Microscope photograph (4× objective) of a membrane that a urine sample was filtered through.
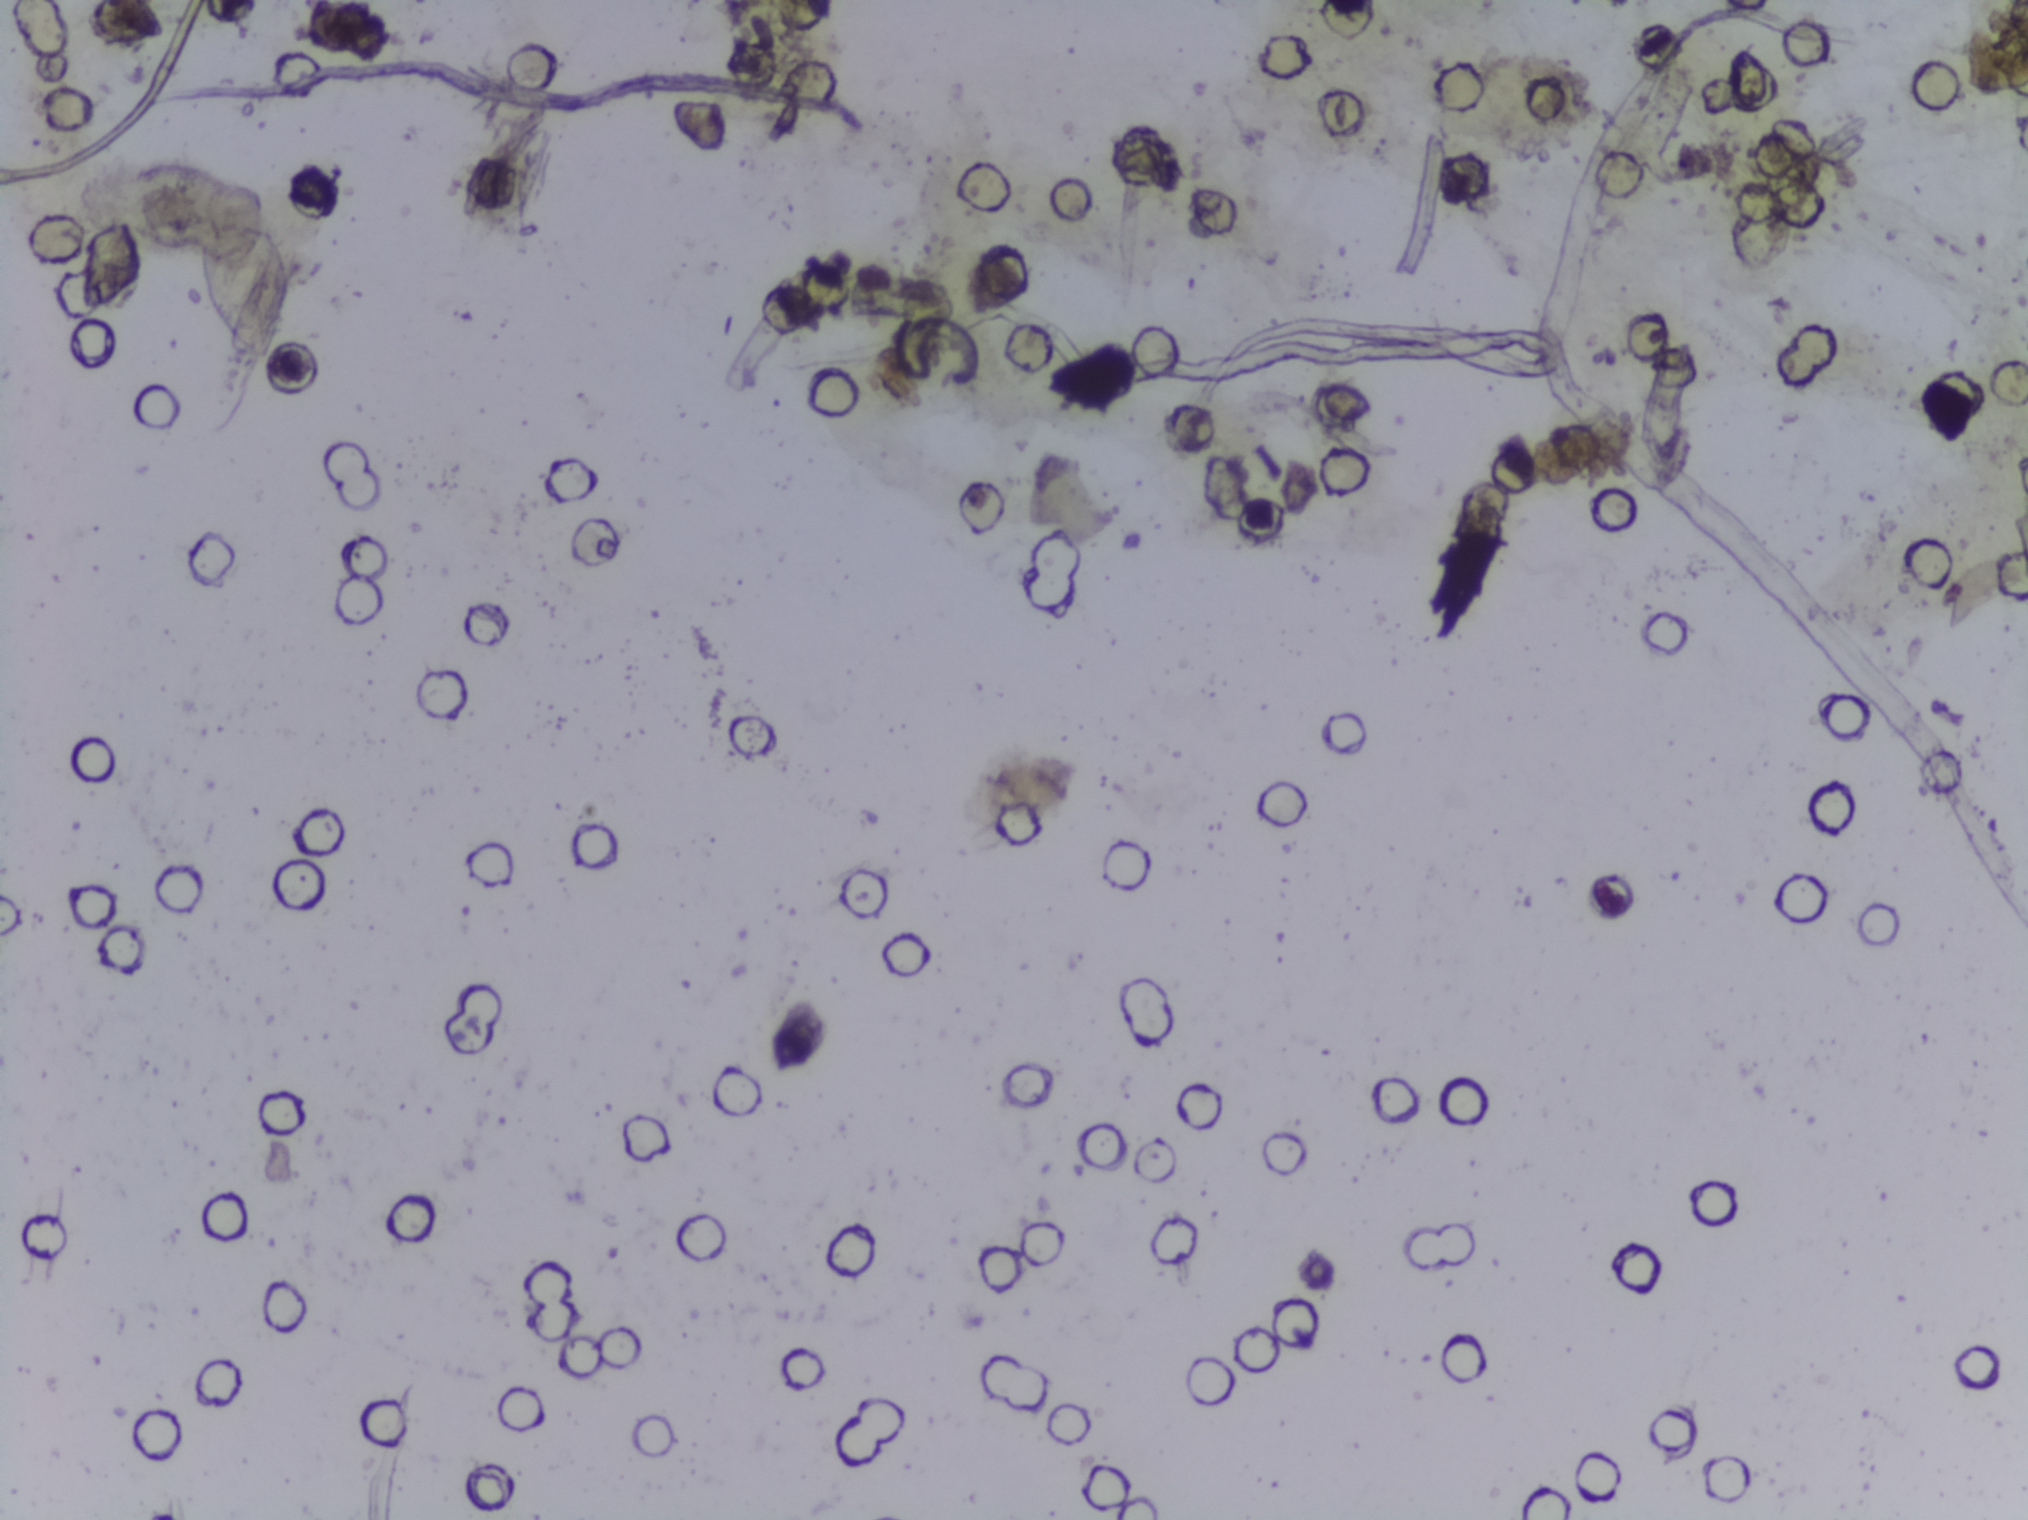
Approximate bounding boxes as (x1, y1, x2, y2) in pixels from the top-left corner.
Schistosoma eggs are outlined in one area of this image: (199, 215, 287, 362). An outlined area can hold more than one egg.